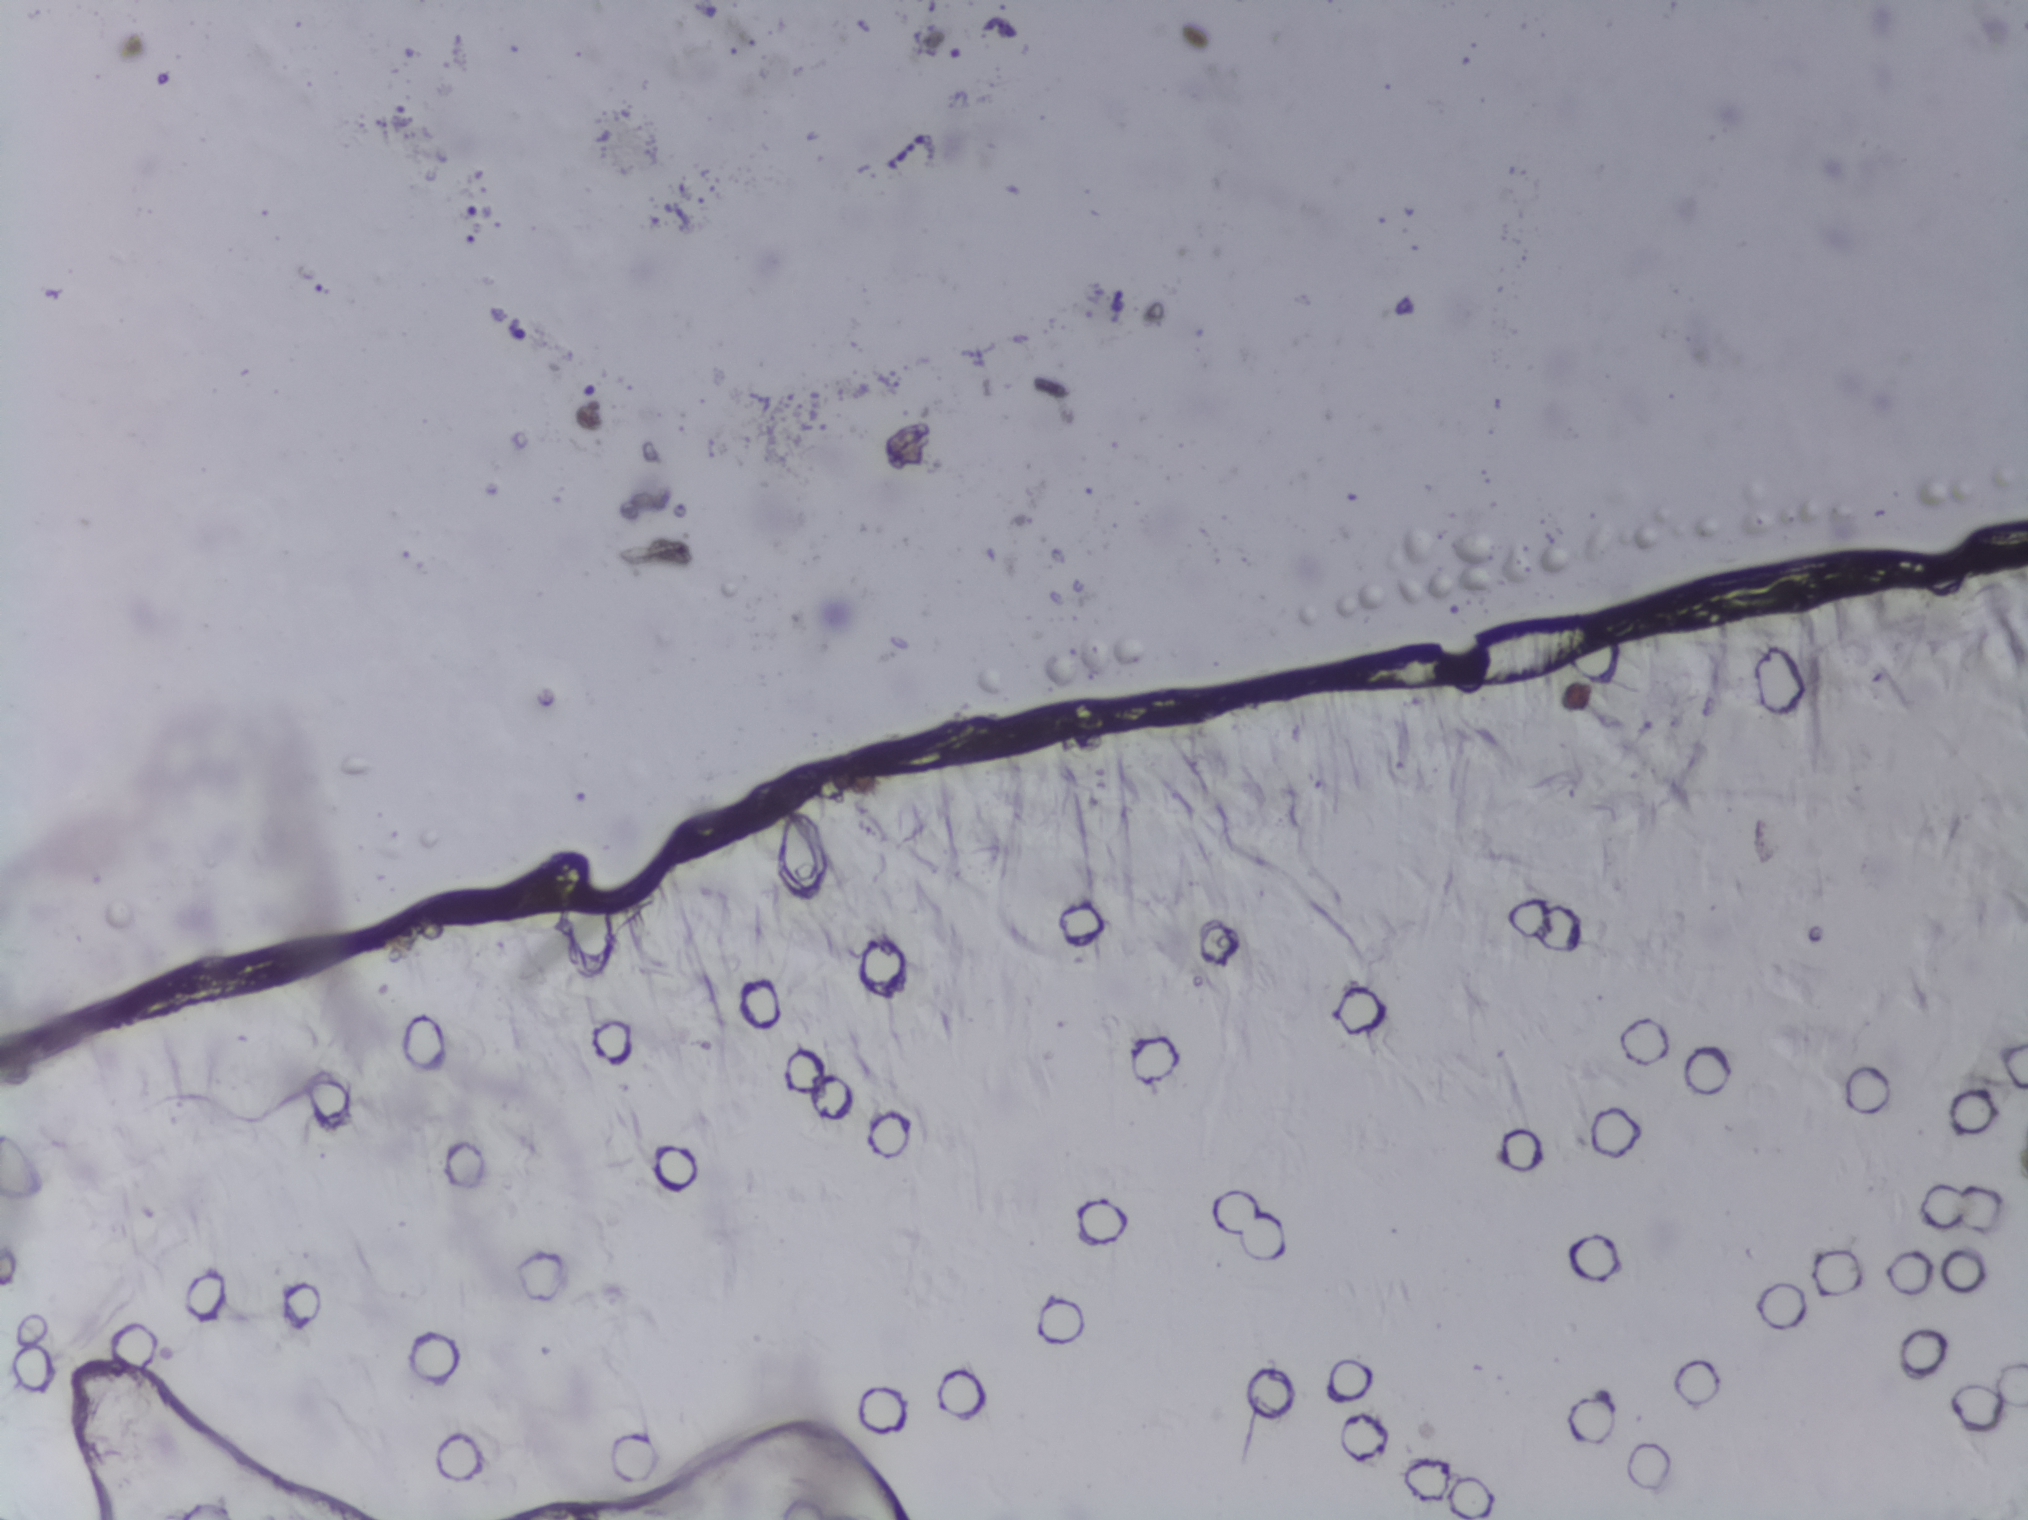
Urine filtration membrane under a 4× objective, photographed by an automated digital microscope.
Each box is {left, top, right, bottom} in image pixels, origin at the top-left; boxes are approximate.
The expert annotation outlines no Schistosoma egg in this image.